Urine filtration membrane under a 4× objective, photographed by an automated digital microscope. Field of view: about 1.5 mm wide and 1.1 mm high.
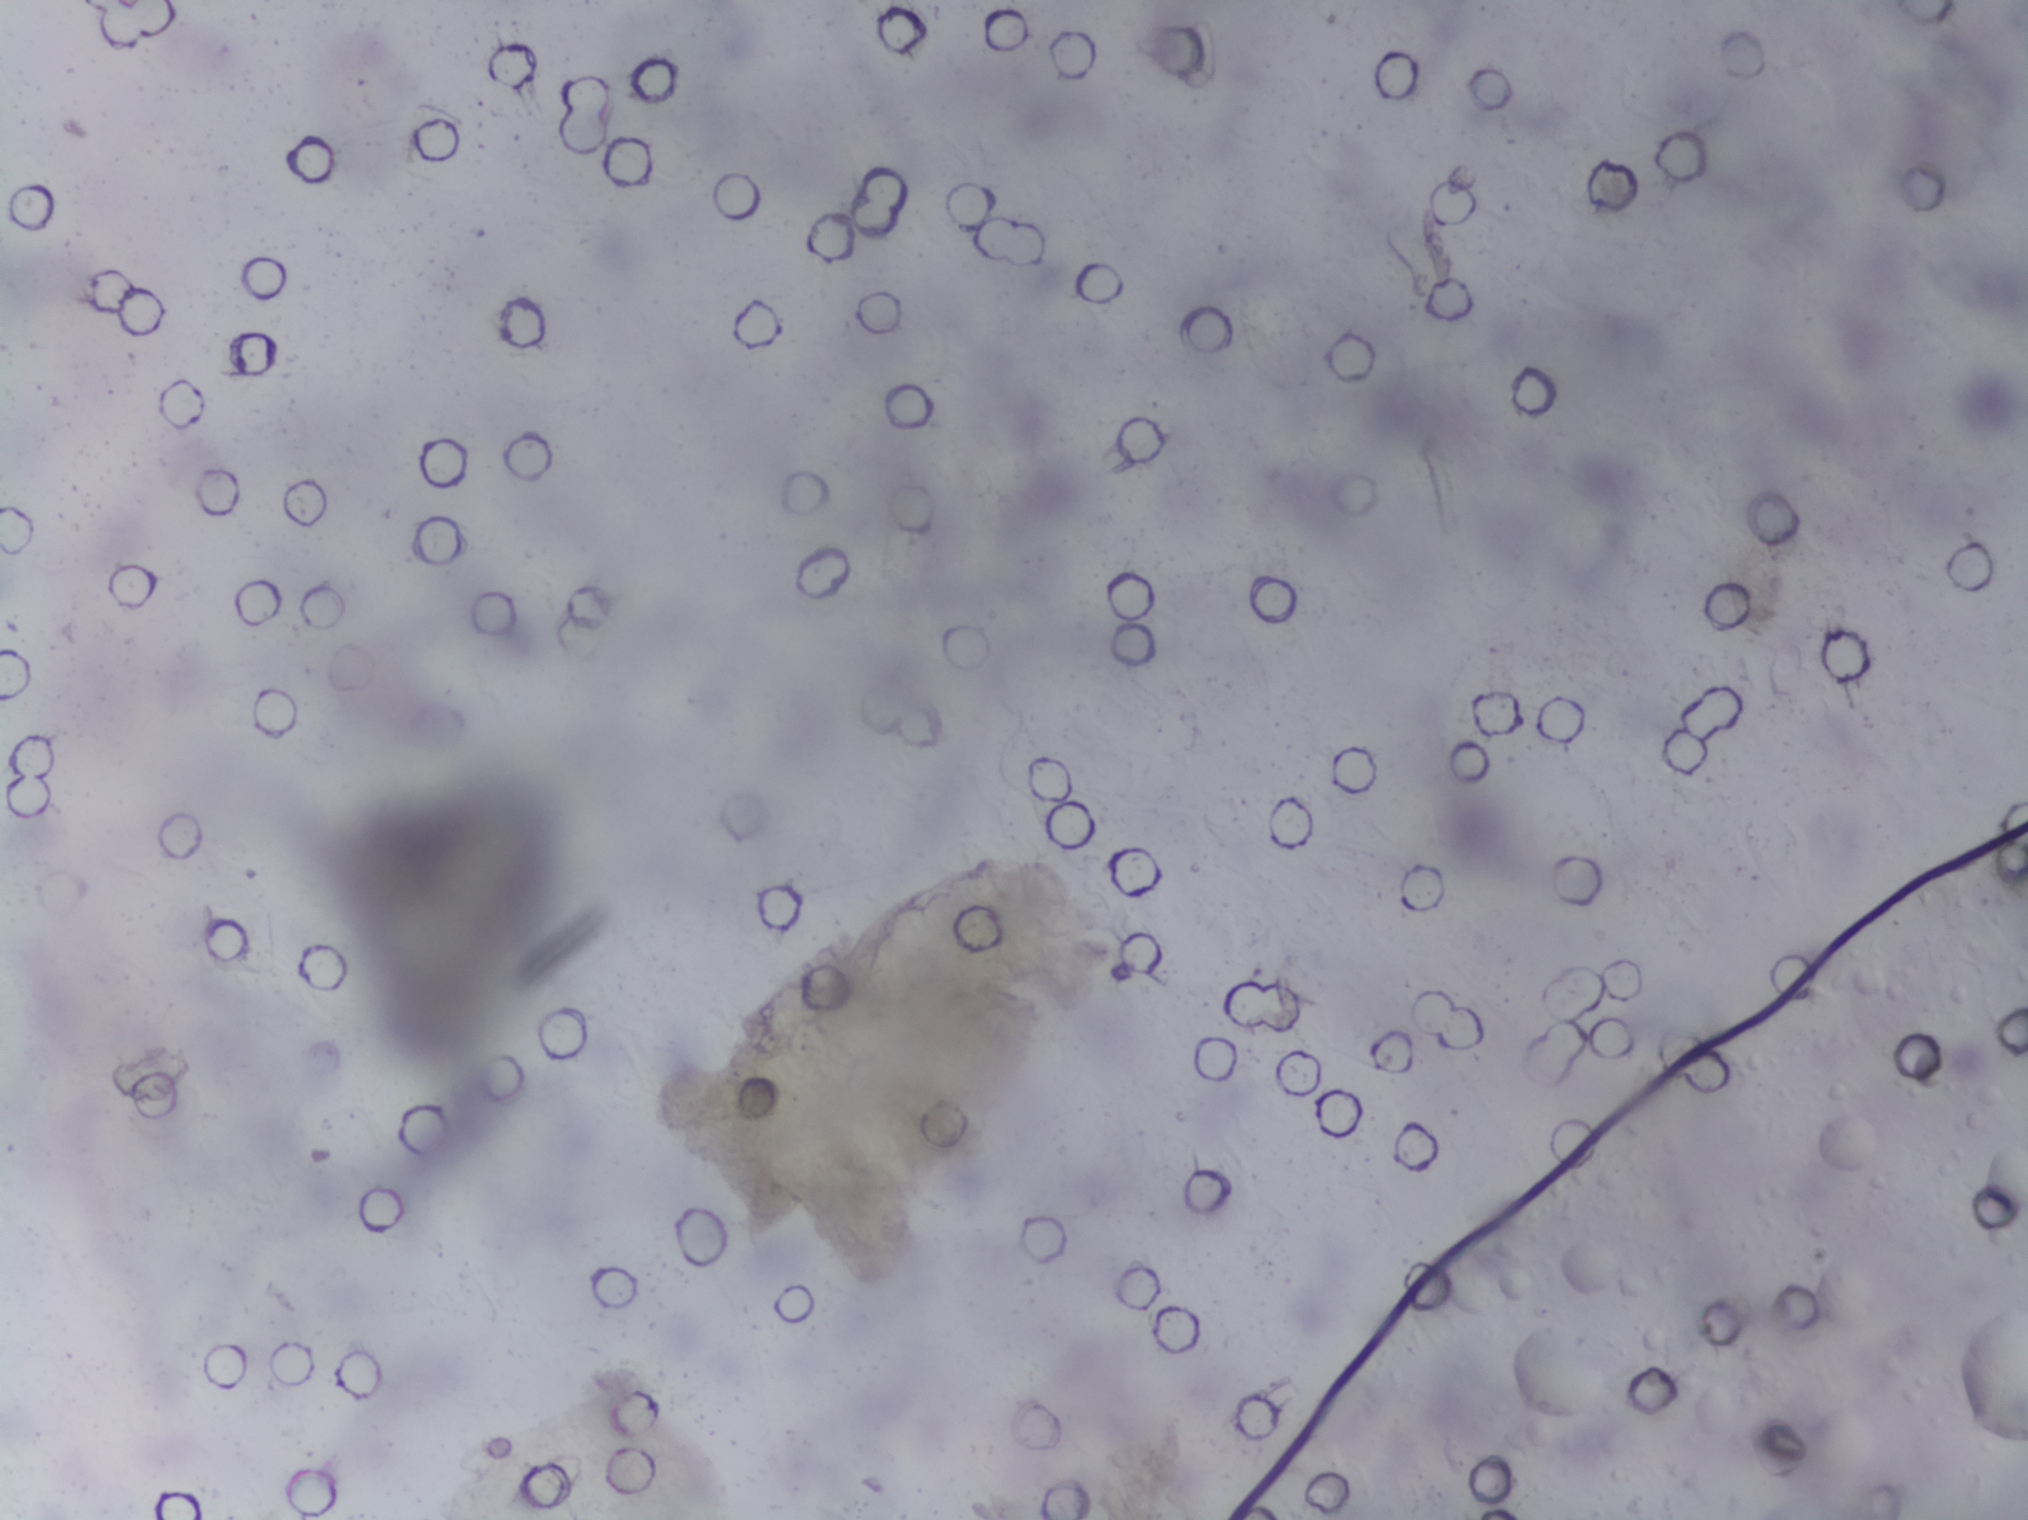
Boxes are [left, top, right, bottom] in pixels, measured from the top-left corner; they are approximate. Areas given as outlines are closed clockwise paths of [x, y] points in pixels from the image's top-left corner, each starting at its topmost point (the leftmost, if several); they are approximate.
No Schistosoma egg is outlined in this image's expert annotation.